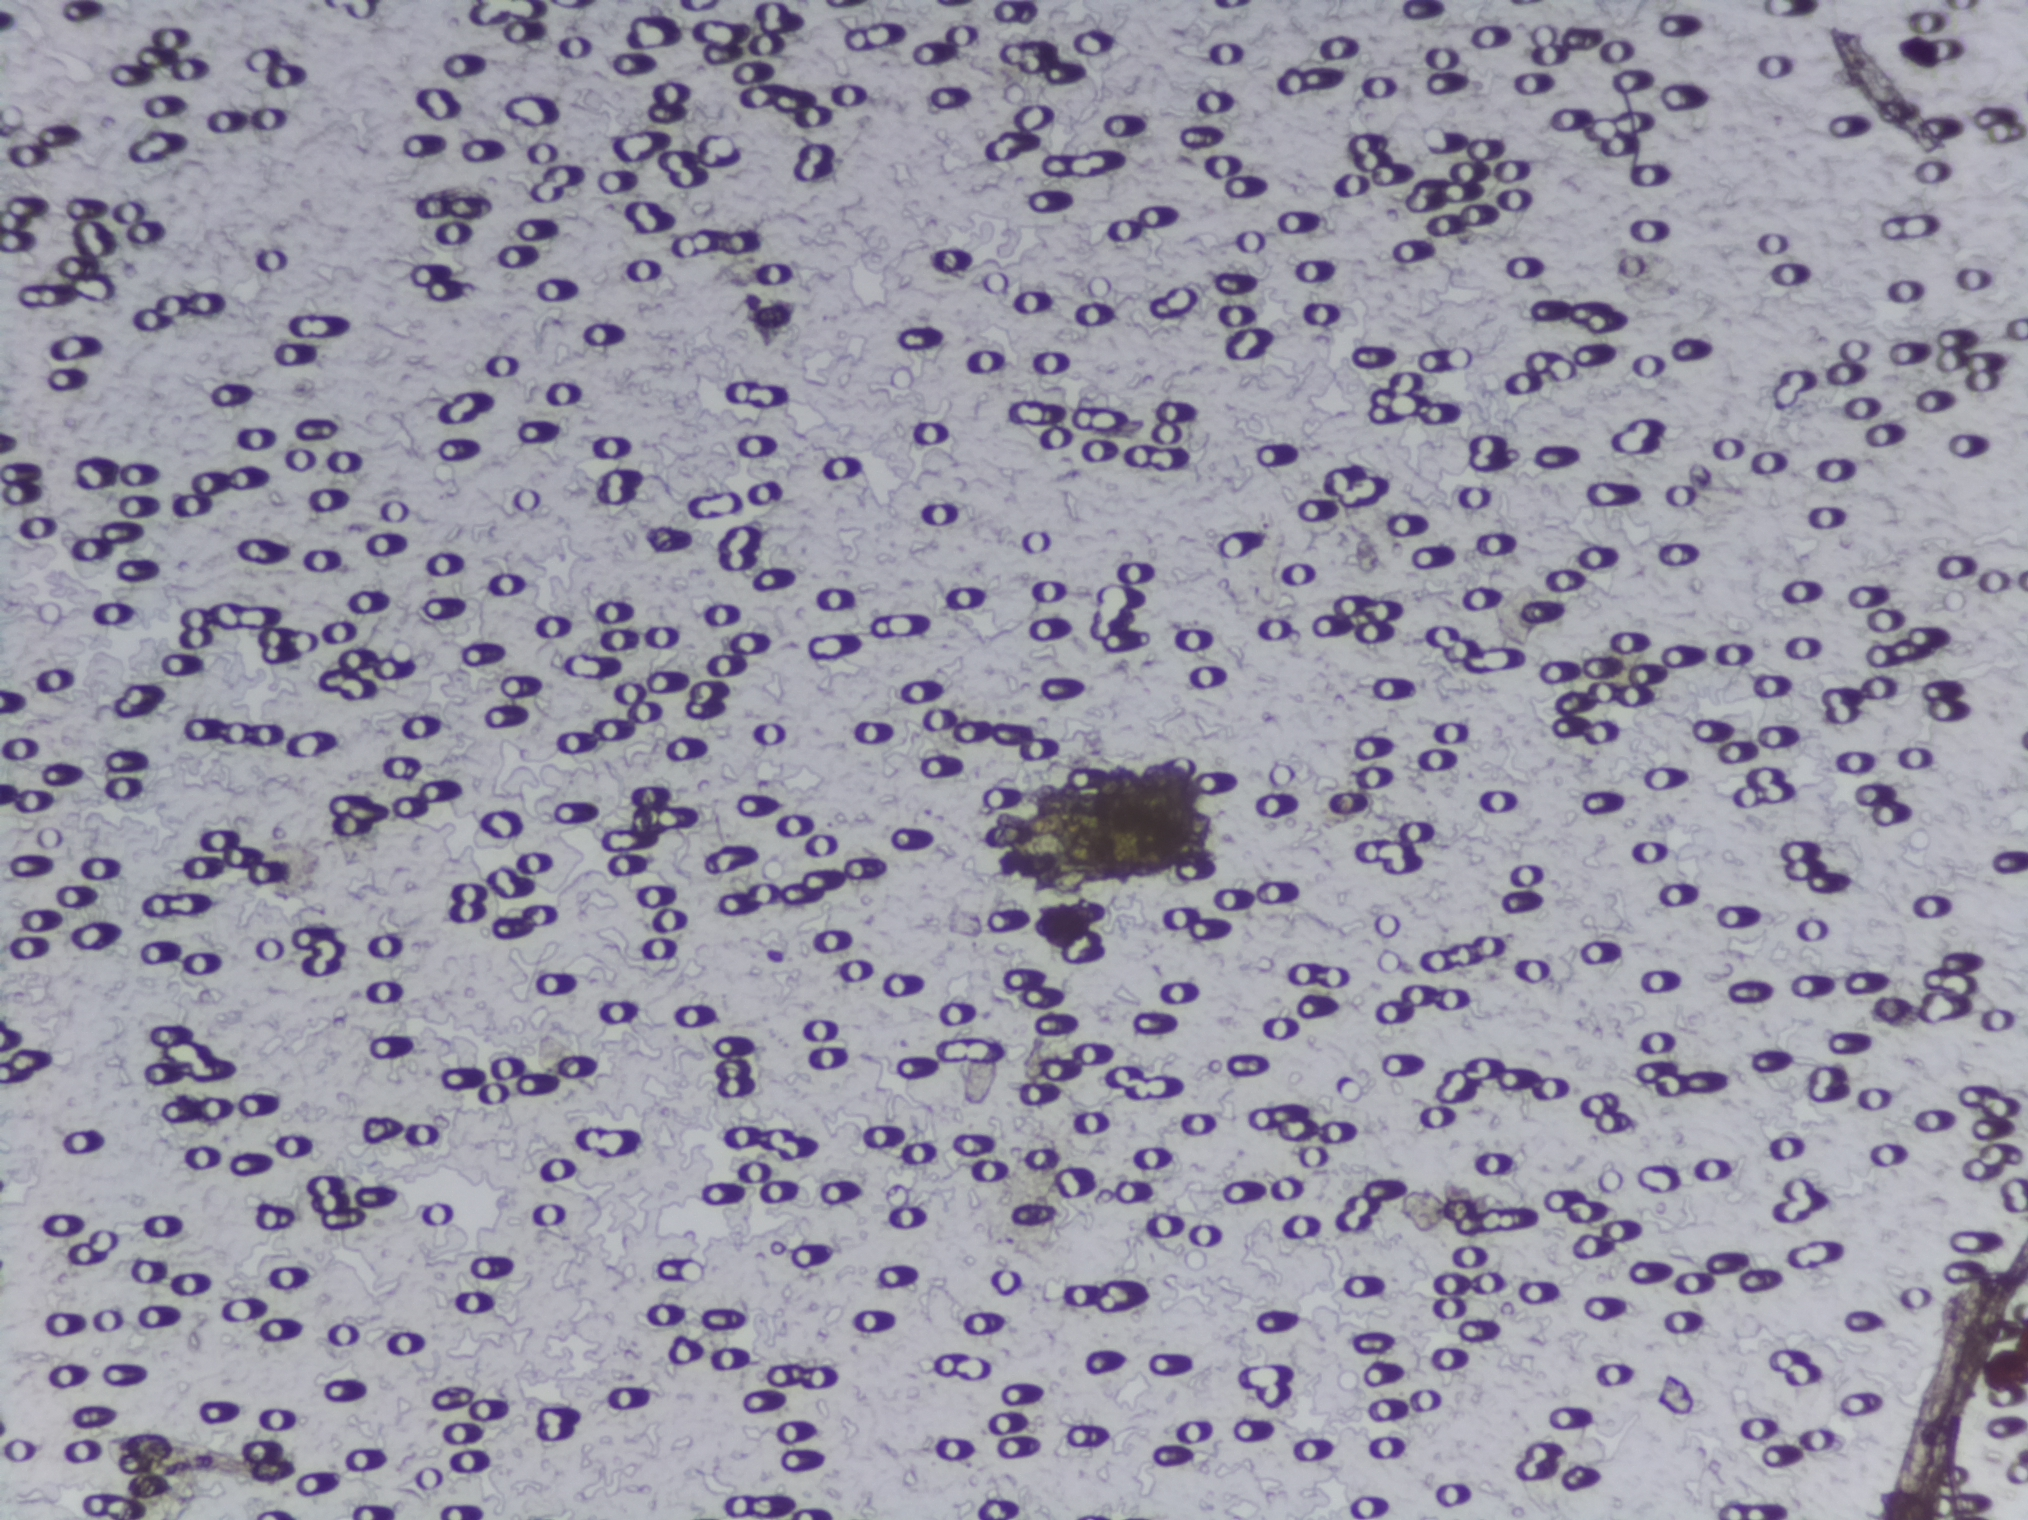
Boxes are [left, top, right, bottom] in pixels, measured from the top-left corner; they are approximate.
Schistosoma eggs are outlined in one area of this image: [980, 782, 1220, 891]. About 0.7% of the image's pixels are marked (the marked pixels themselves, not the box around them). An outlined area can hold more than one egg.
Photograph from an automated digital microscope: urine filter membrane, 4× objective. Field of view: about 1.5 mm wide and 1.1 mm high.